Urine filter membrane photographed through a 4× microscope objective.
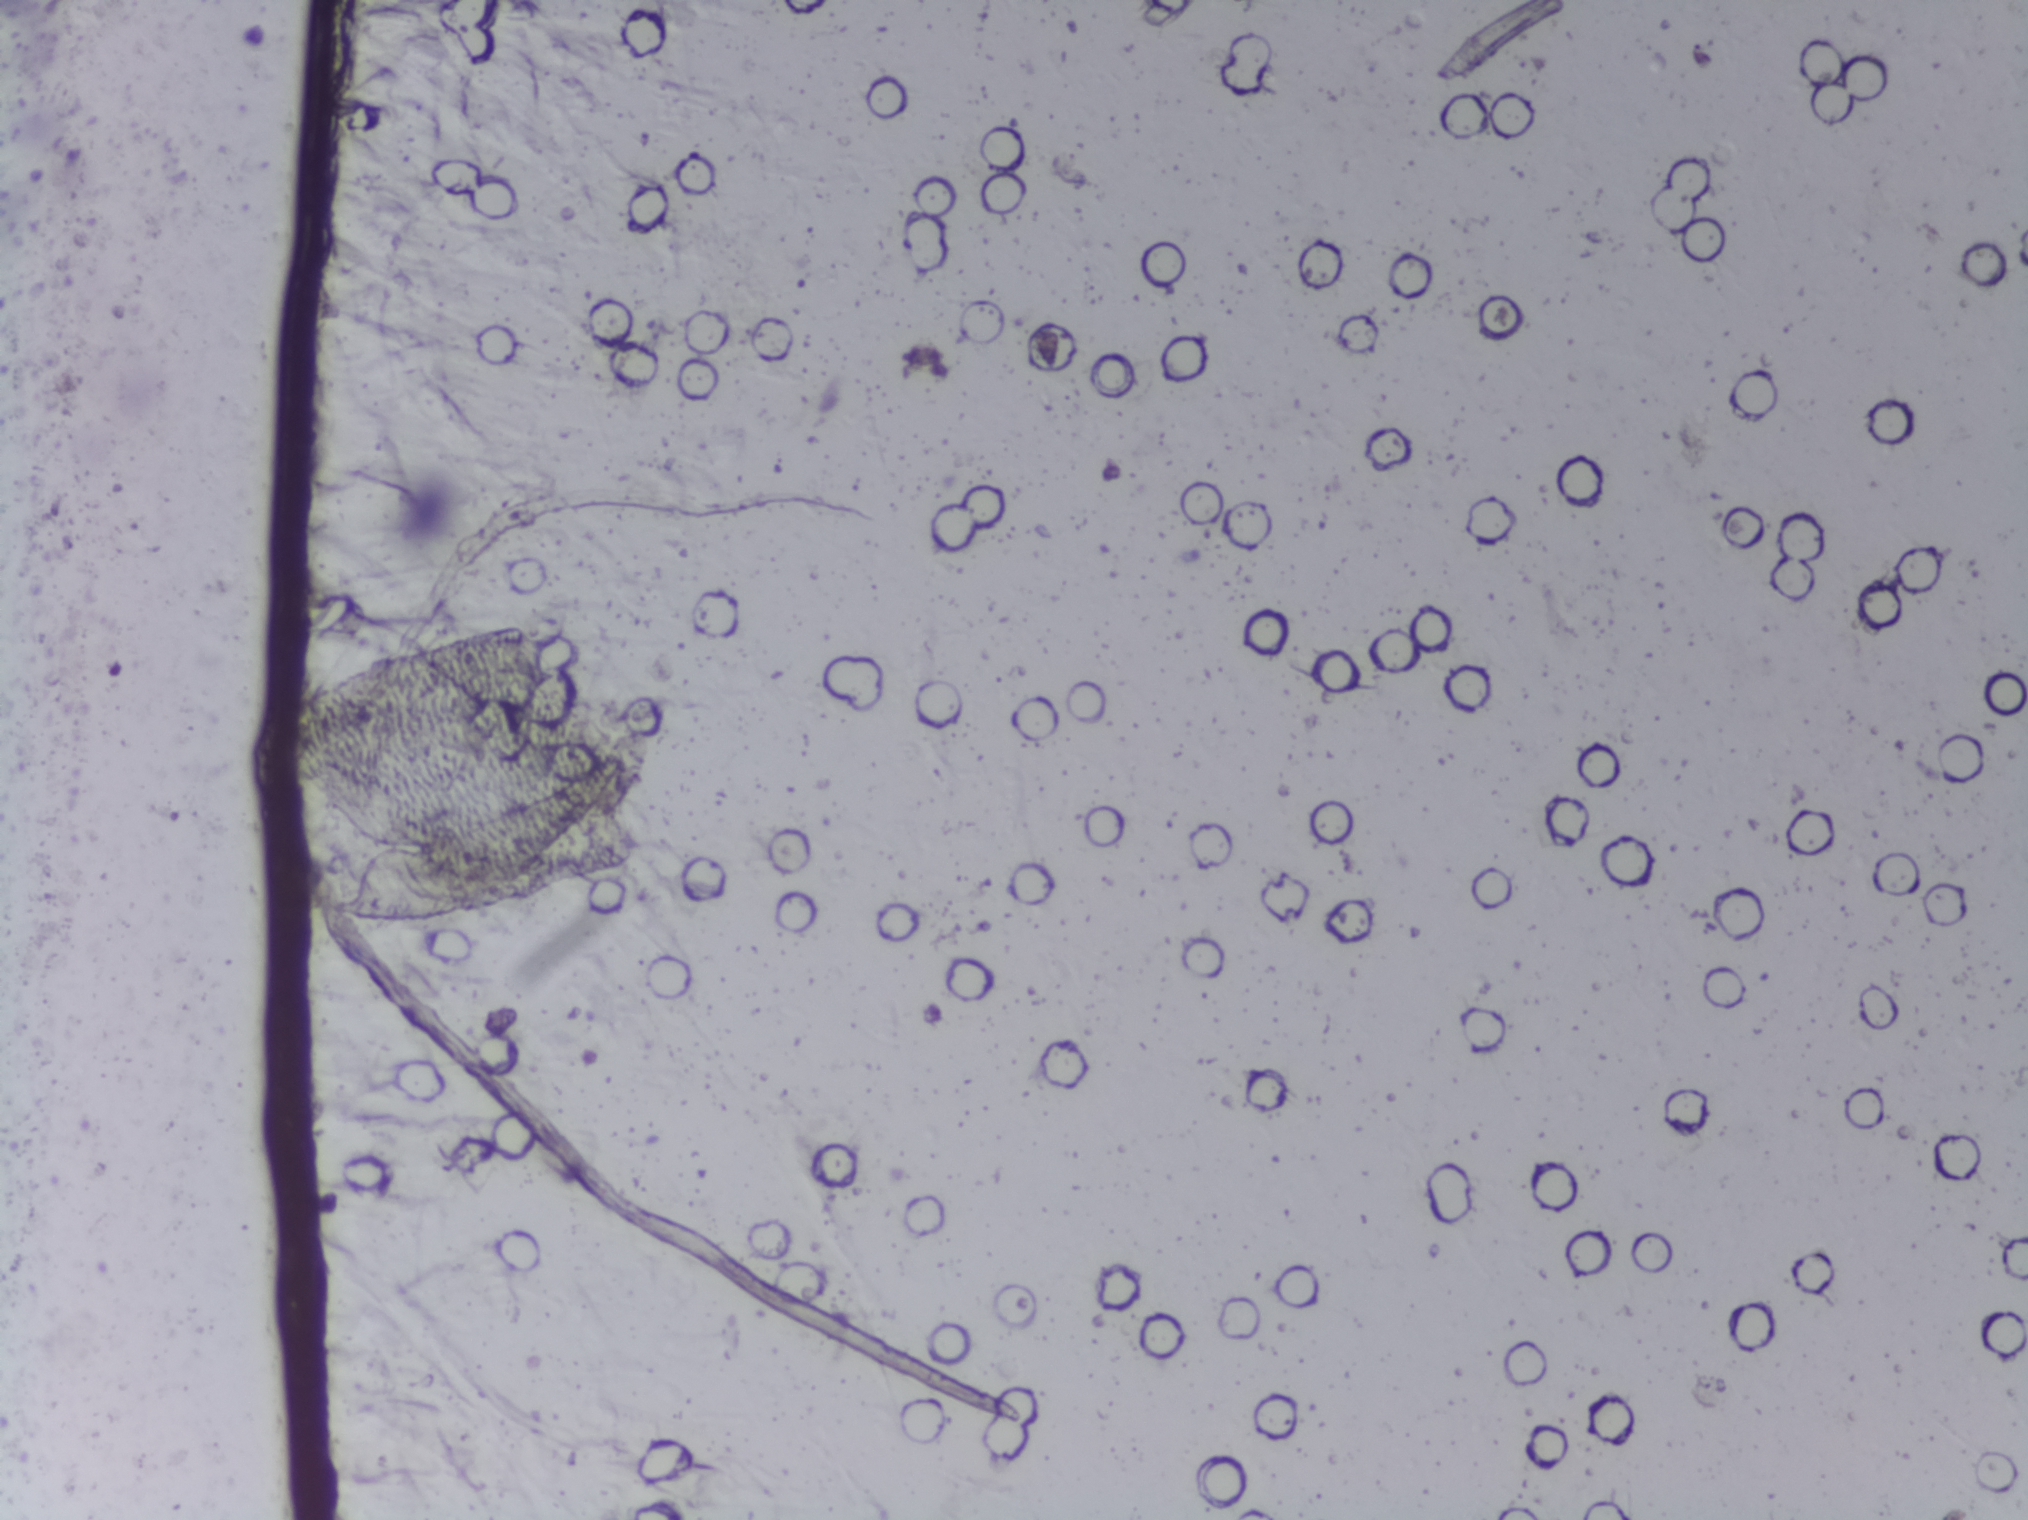
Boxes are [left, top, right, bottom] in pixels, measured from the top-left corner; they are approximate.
No area of this image was outlined as a Schistosoma egg.